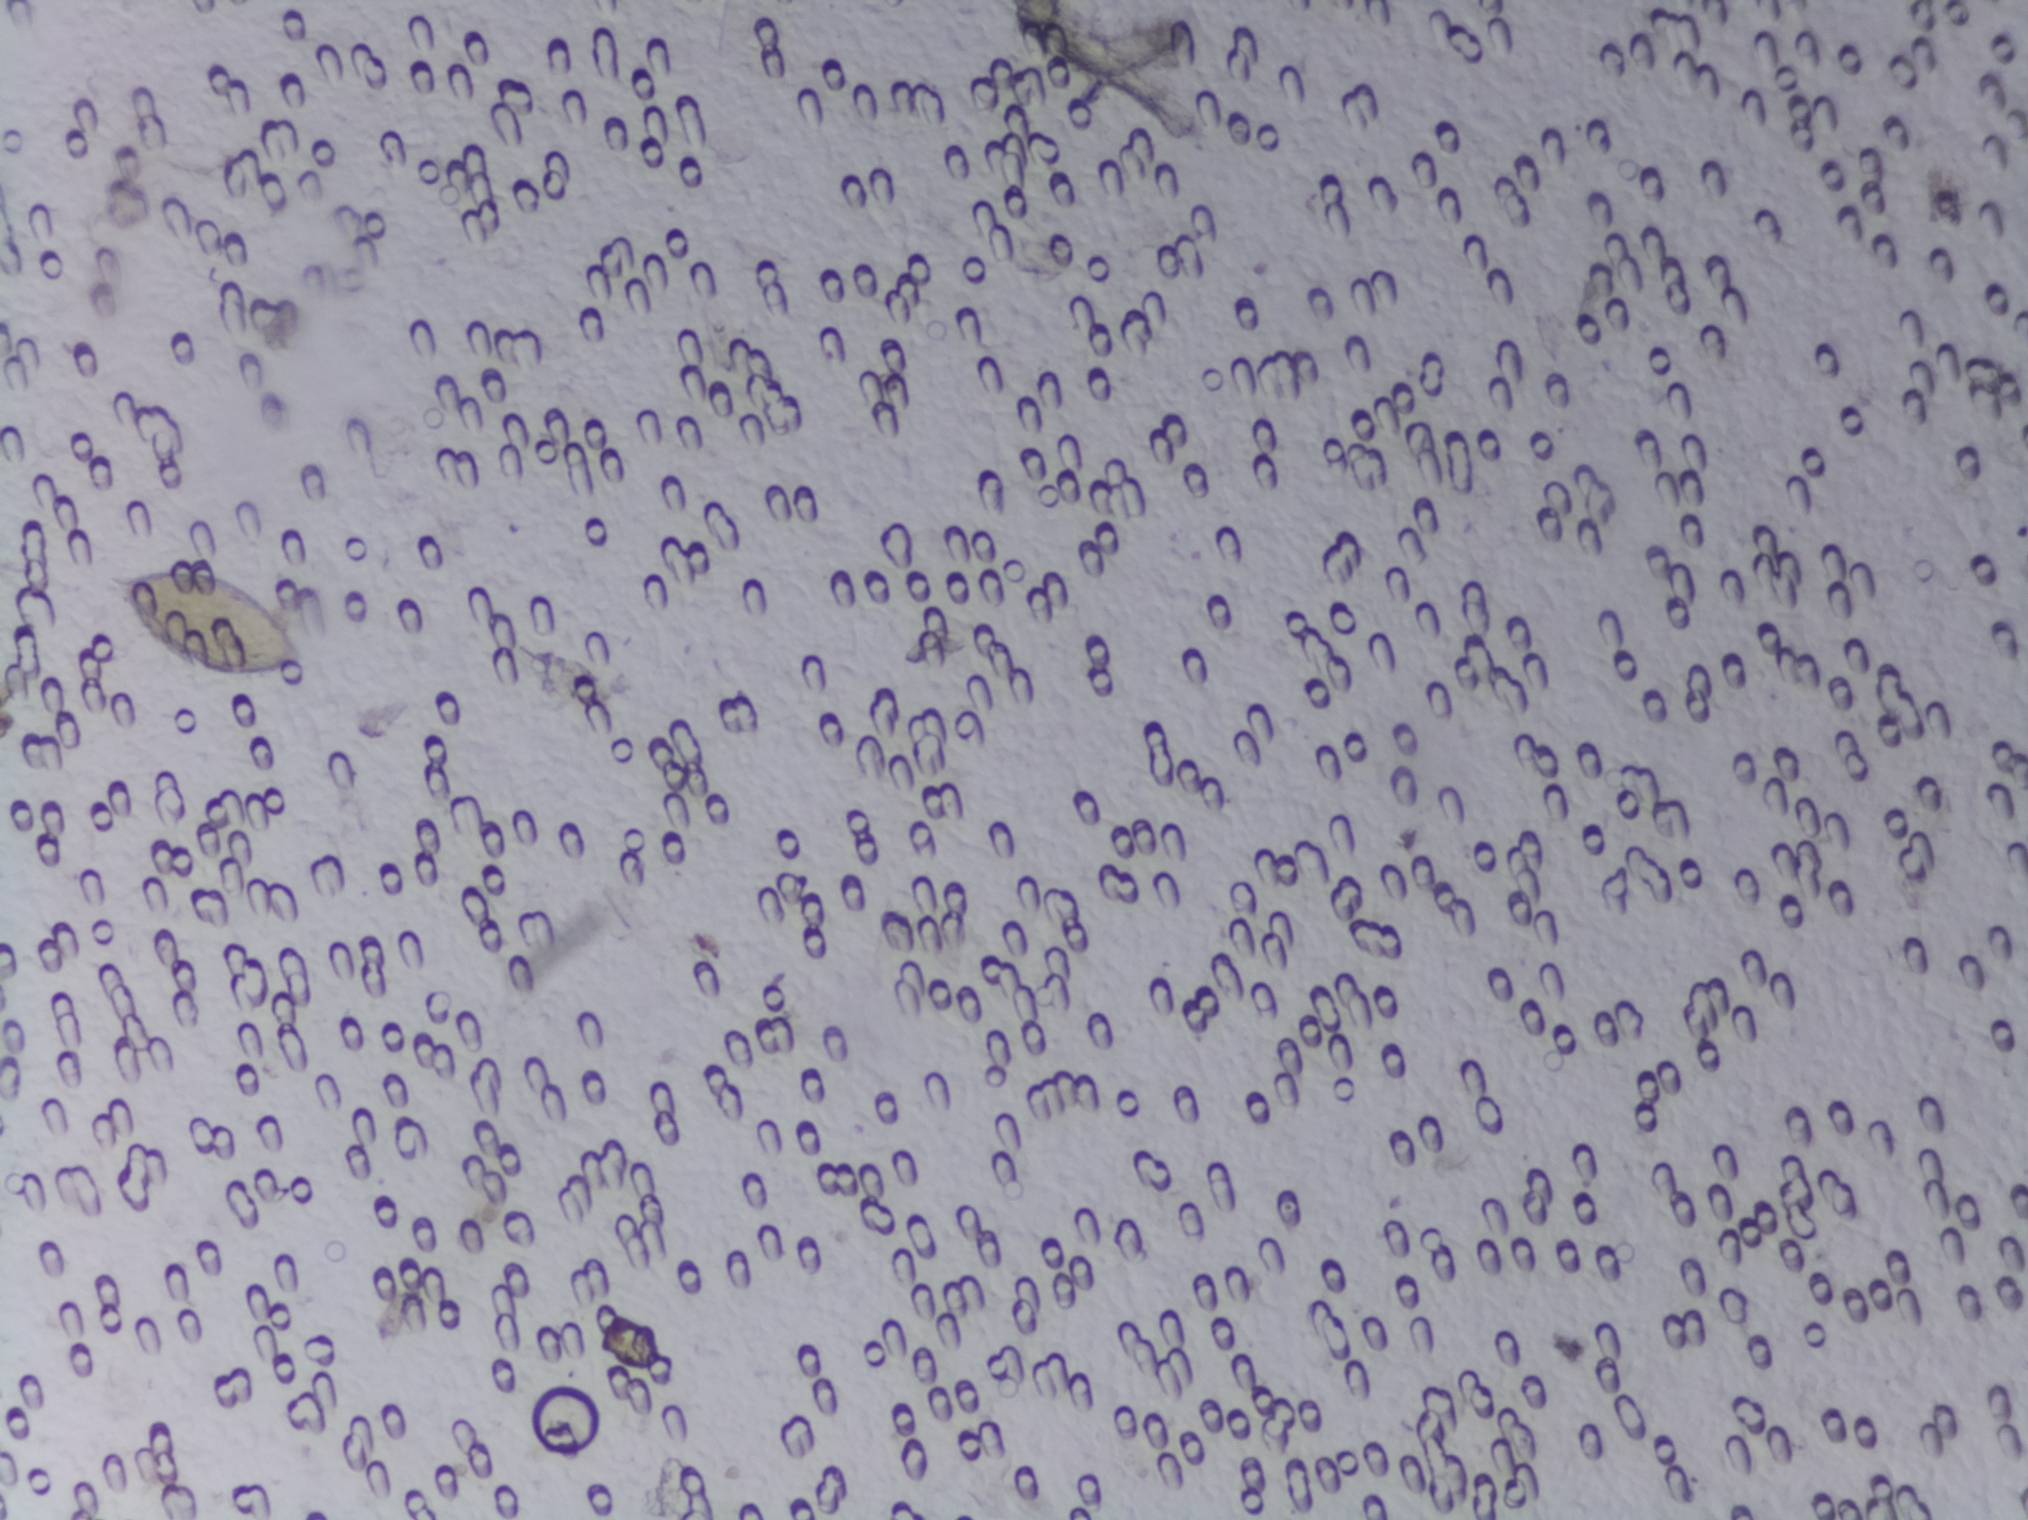
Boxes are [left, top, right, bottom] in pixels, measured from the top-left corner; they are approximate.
Findings: one area outlined as Schistosoma eggs. Location: [100, 552, 315, 683]. Eggs that touch can end up inside the same outlined area. A marked egg may occasionally be S. mansoni rather than S. haematobium.
One field of view of a urine filter membrane, 4× objective, 2028 × 1520 pixels.